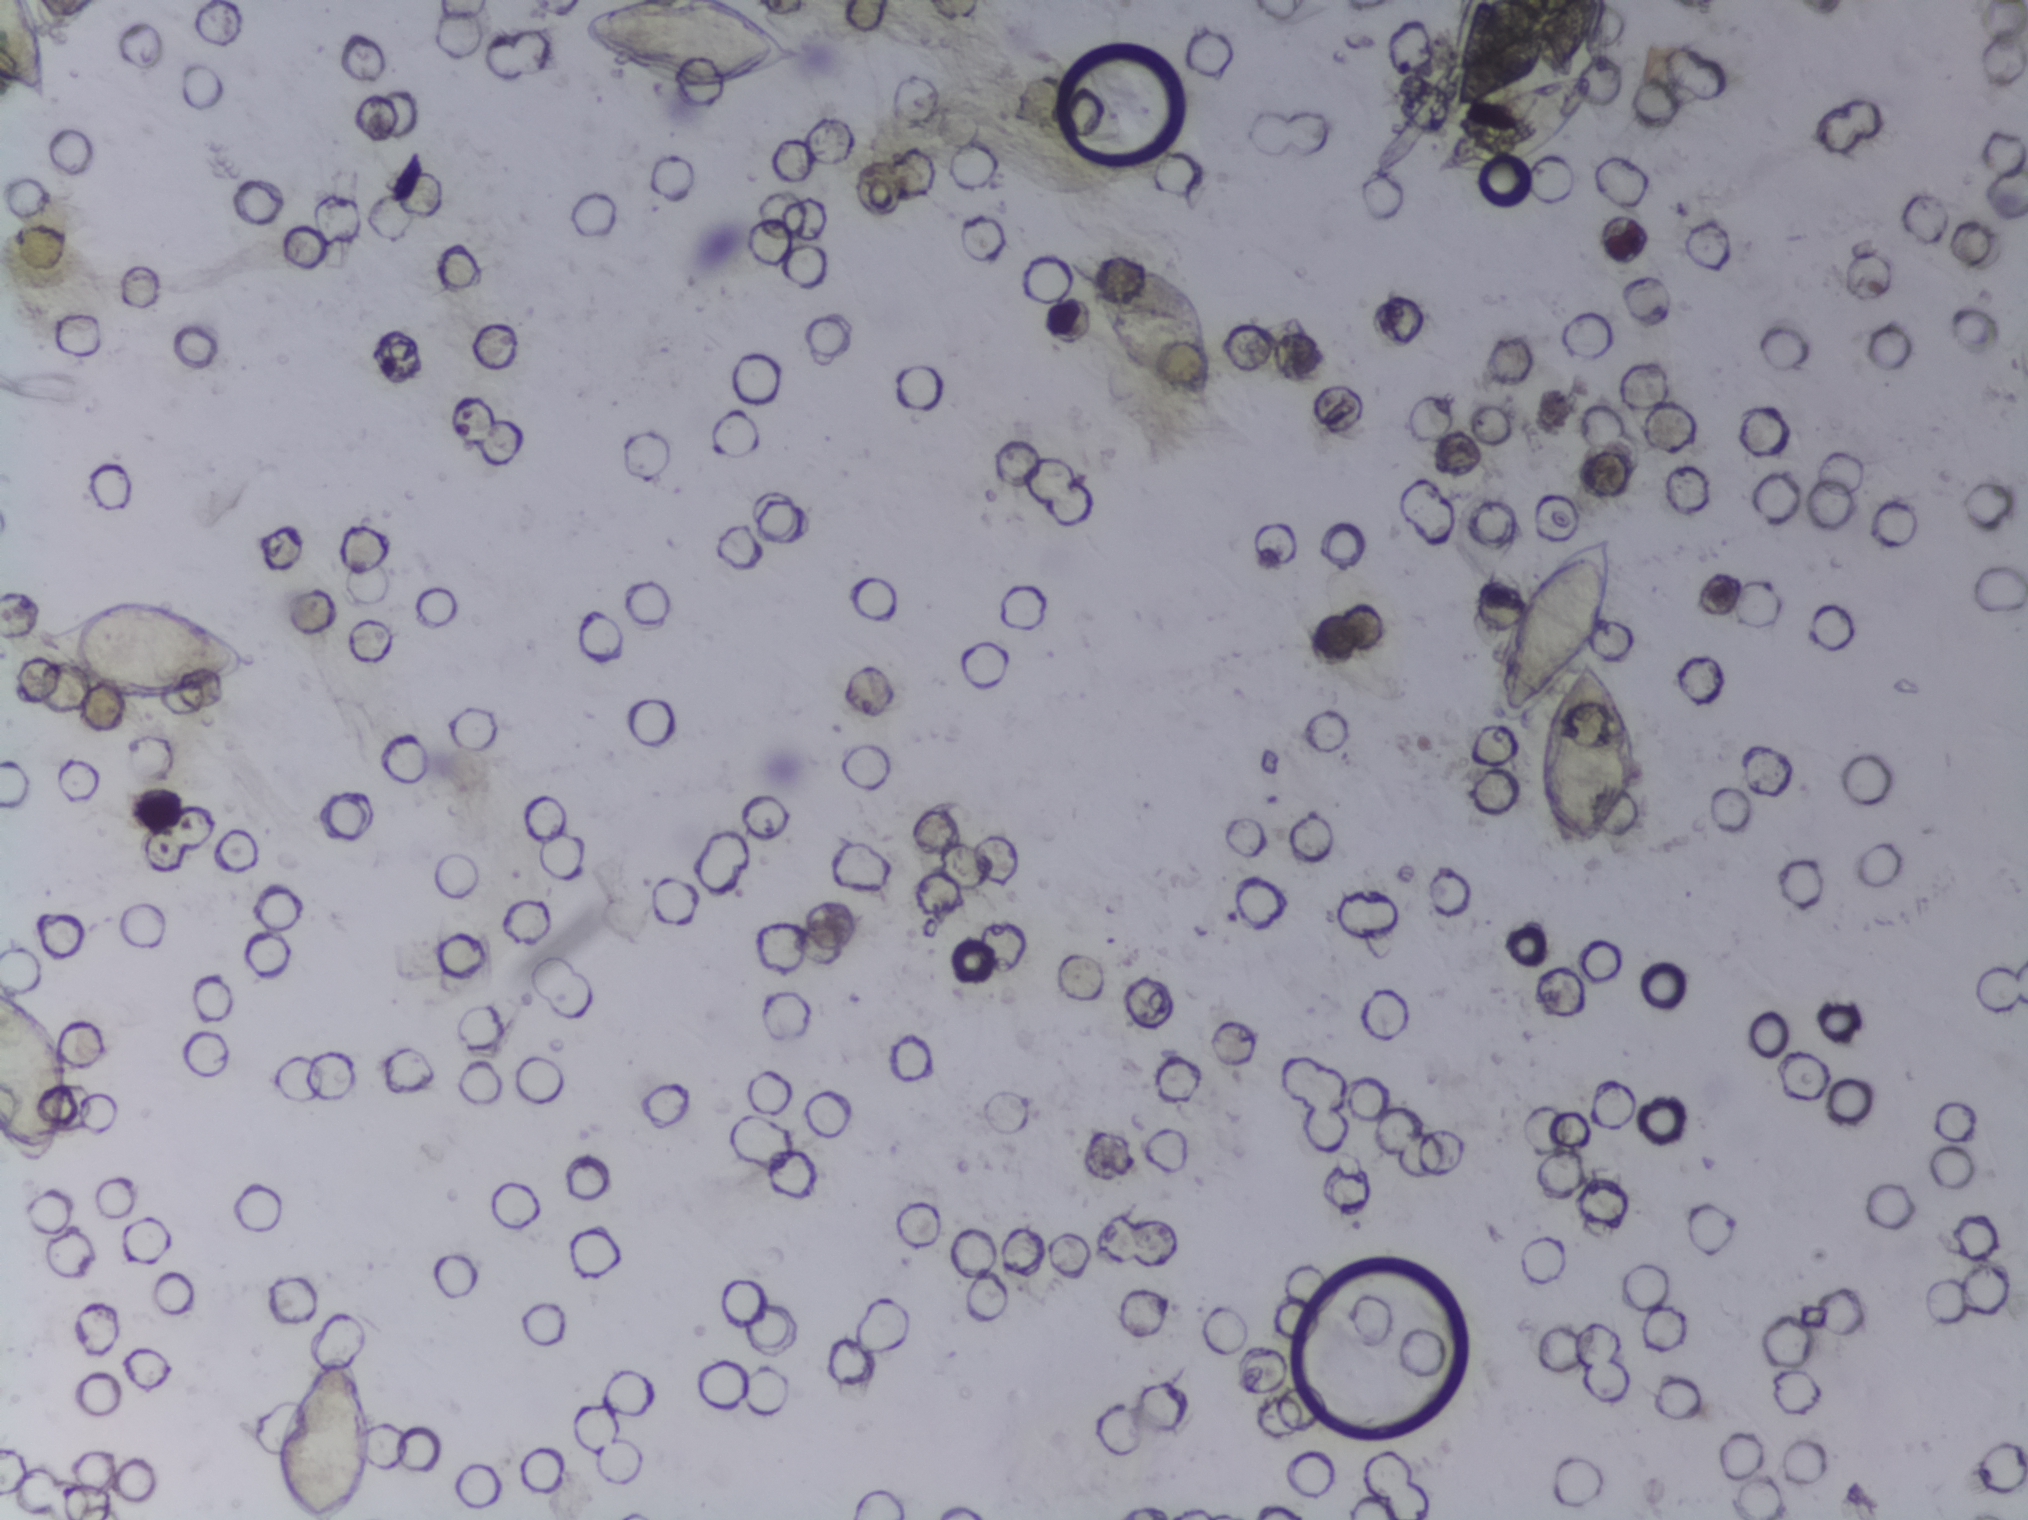
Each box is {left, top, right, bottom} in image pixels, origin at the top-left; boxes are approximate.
Schistosoma eggs are outlined in eight areas of this image, listed from left to right: {0, 0, 45, 99} (reaching the left and top edges of the frame); {0, 981, 76, 1172} (reaching the left edge of the frame); {31, 590, 269, 711}; {276, 1345, 377, 1519} (reaching the bottom edge of the frame); {576, 0, 806, 95} (reaching the top edge of the frame); {1081, 251, 1216, 403}; {1428, 71, 1593, 178}; {1490, 534, 1636, 848}. An outlined area can hold more than one egg.
Photomicrograph of a urine filtration membrane, 4× objective. The image covers about 1.5 × 1.1 mm of the membrane.